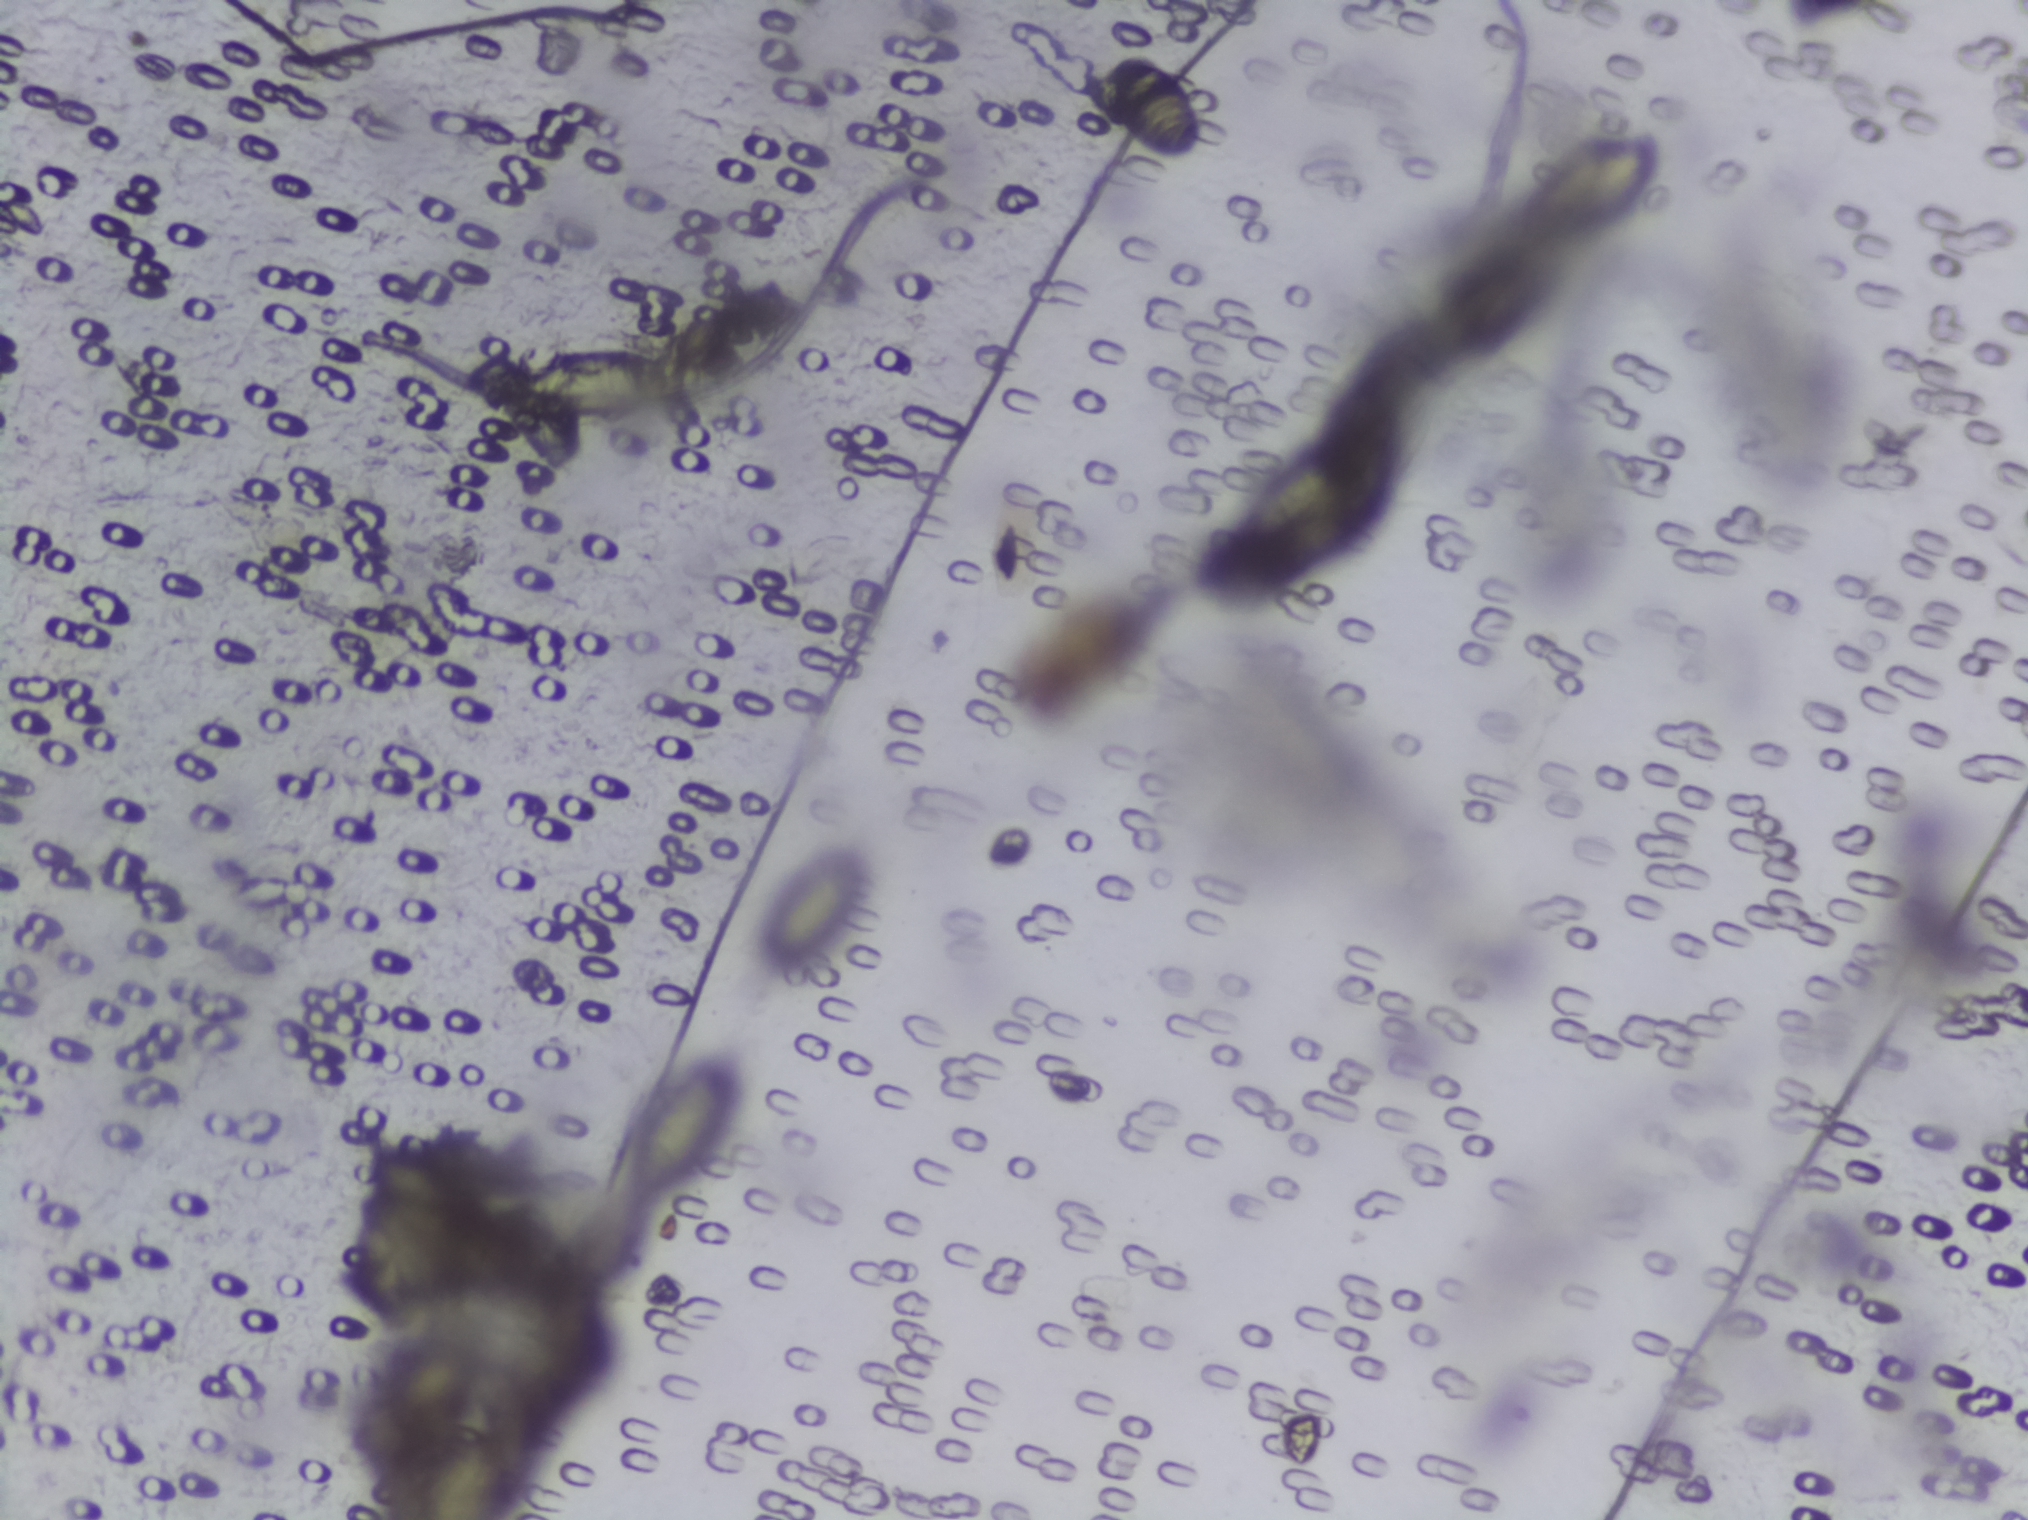
One field of view of a urine filter membrane, 4× objective, 2028 × 1520 pixels. The field of view is about 1.5 mm × 1.1 mm.
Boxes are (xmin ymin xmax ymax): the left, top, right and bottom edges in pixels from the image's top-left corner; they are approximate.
Schistosoma eggs are outlined in the expert annotation at (xmin=511 ymin=347 xmax=670 ymax=412); (xmin=624 ymin=1050 xmax=732 ymax=1199); (xmin=754 ymin=839 xmax=861 ymax=982); (xmin=1101 ymin=54 xmax=1201 ymax=157); (xmin=1514 ymin=132 xmax=1653 ymax=243). Marked pixels, not the boxes around them: about 1.5% of the image. A single outlined area may contain several eggs.